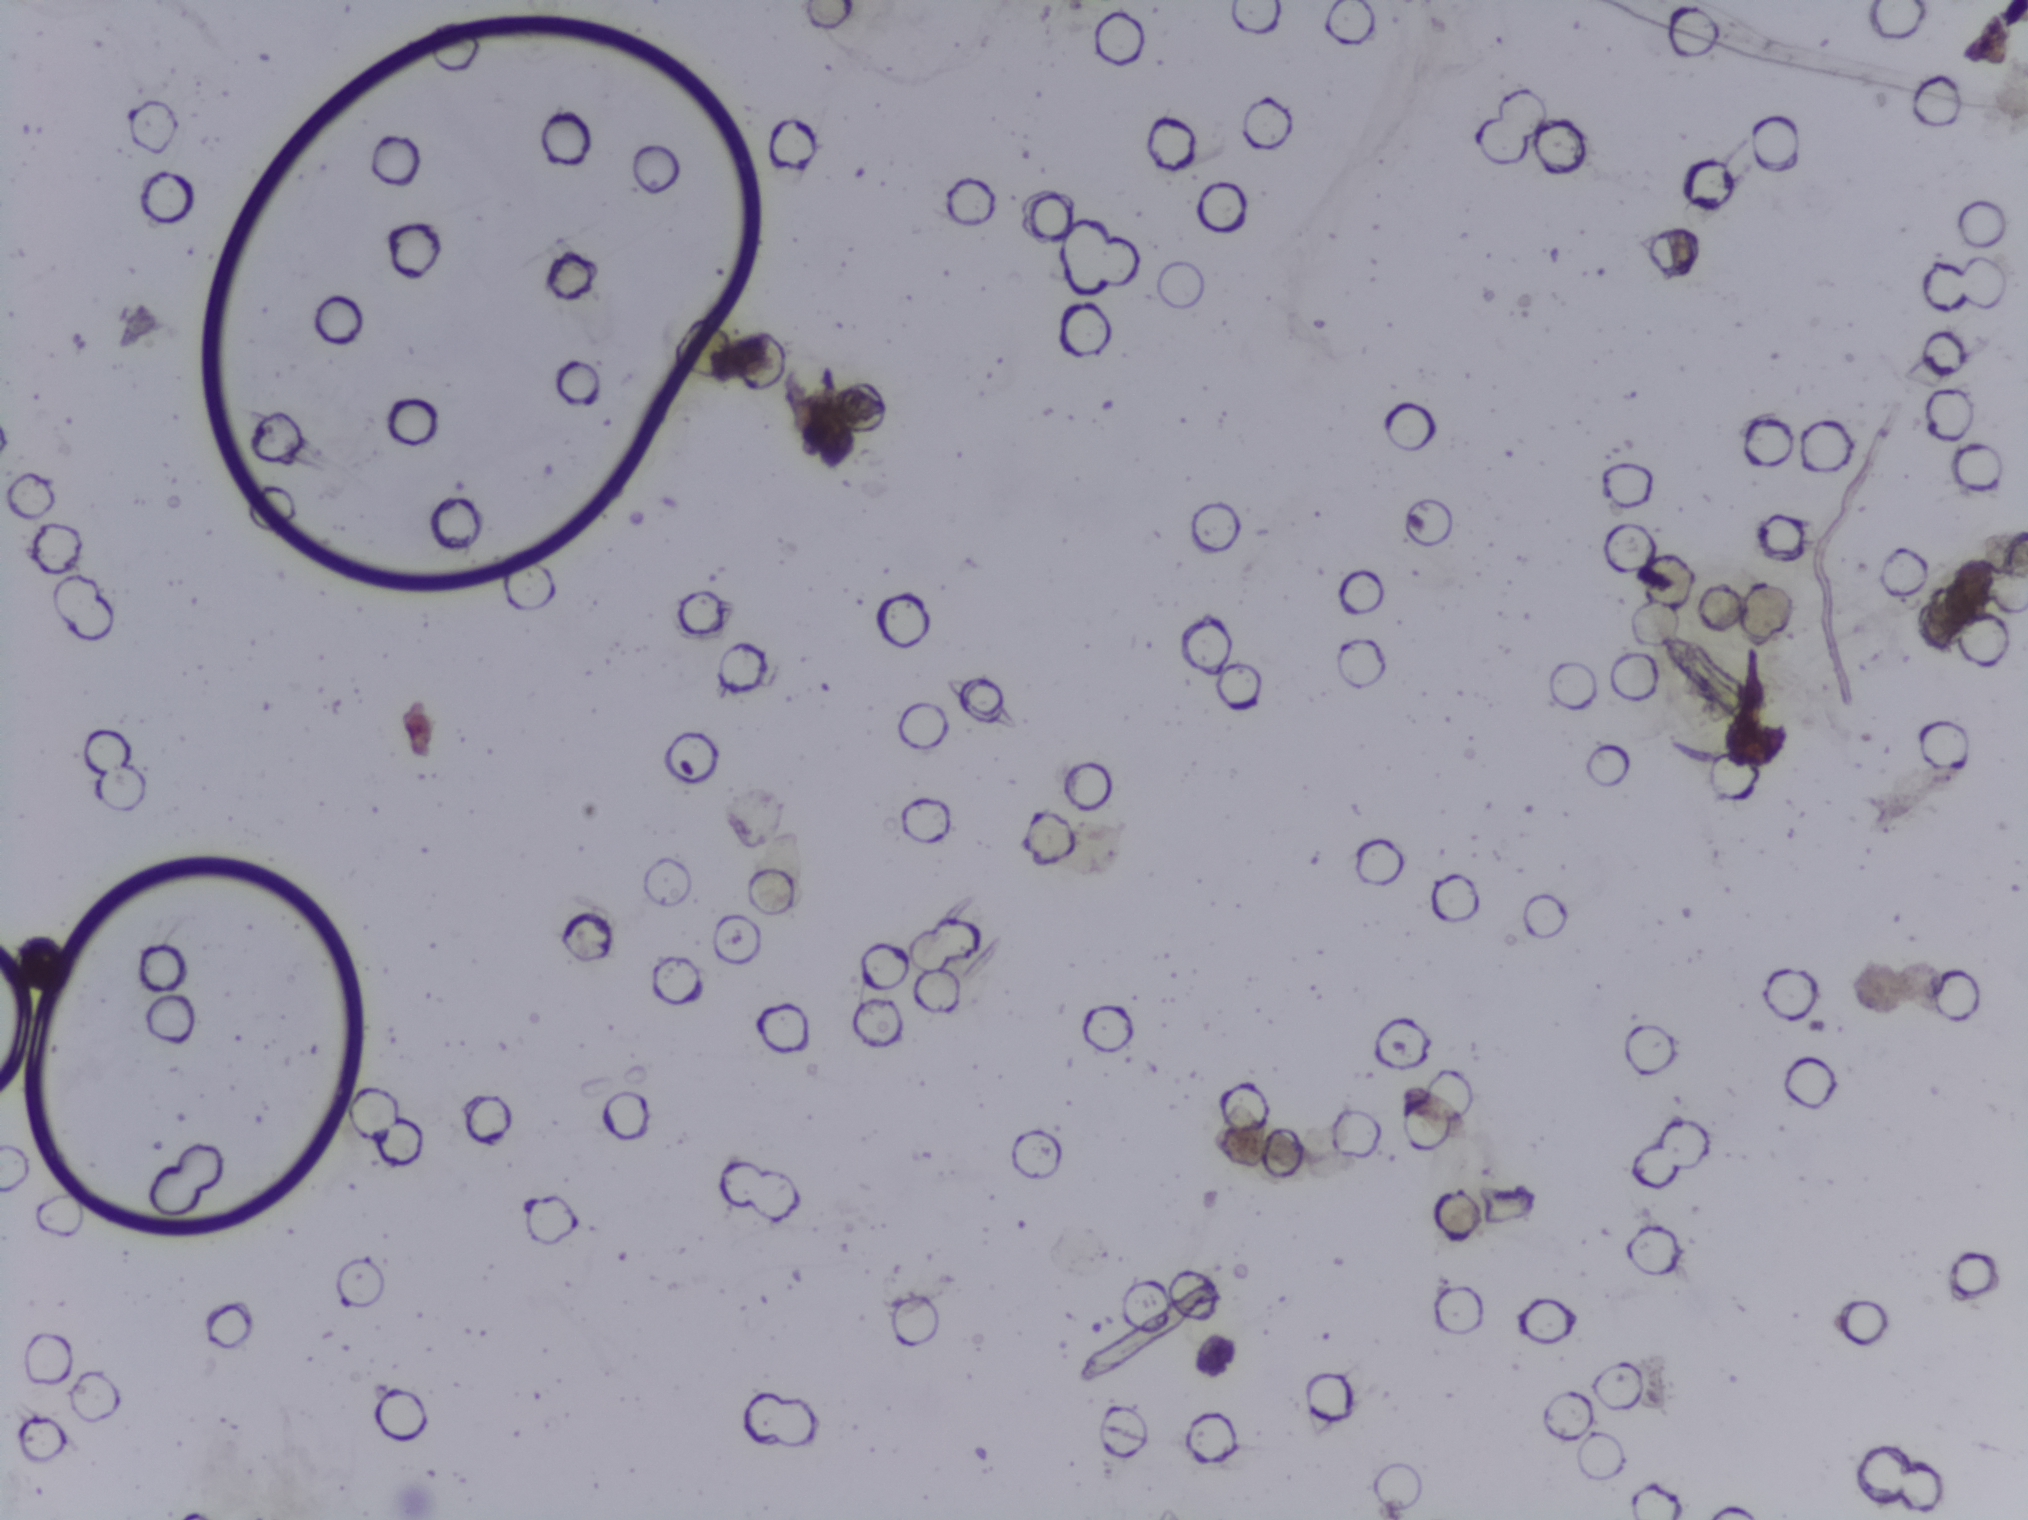
Photomicrograph of a urine filtration membrane, 4× objective.
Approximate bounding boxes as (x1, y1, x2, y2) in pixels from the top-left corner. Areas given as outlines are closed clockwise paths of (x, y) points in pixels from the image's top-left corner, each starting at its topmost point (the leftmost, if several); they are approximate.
The expert annotation marks no Schistosoma egg in this field of view.